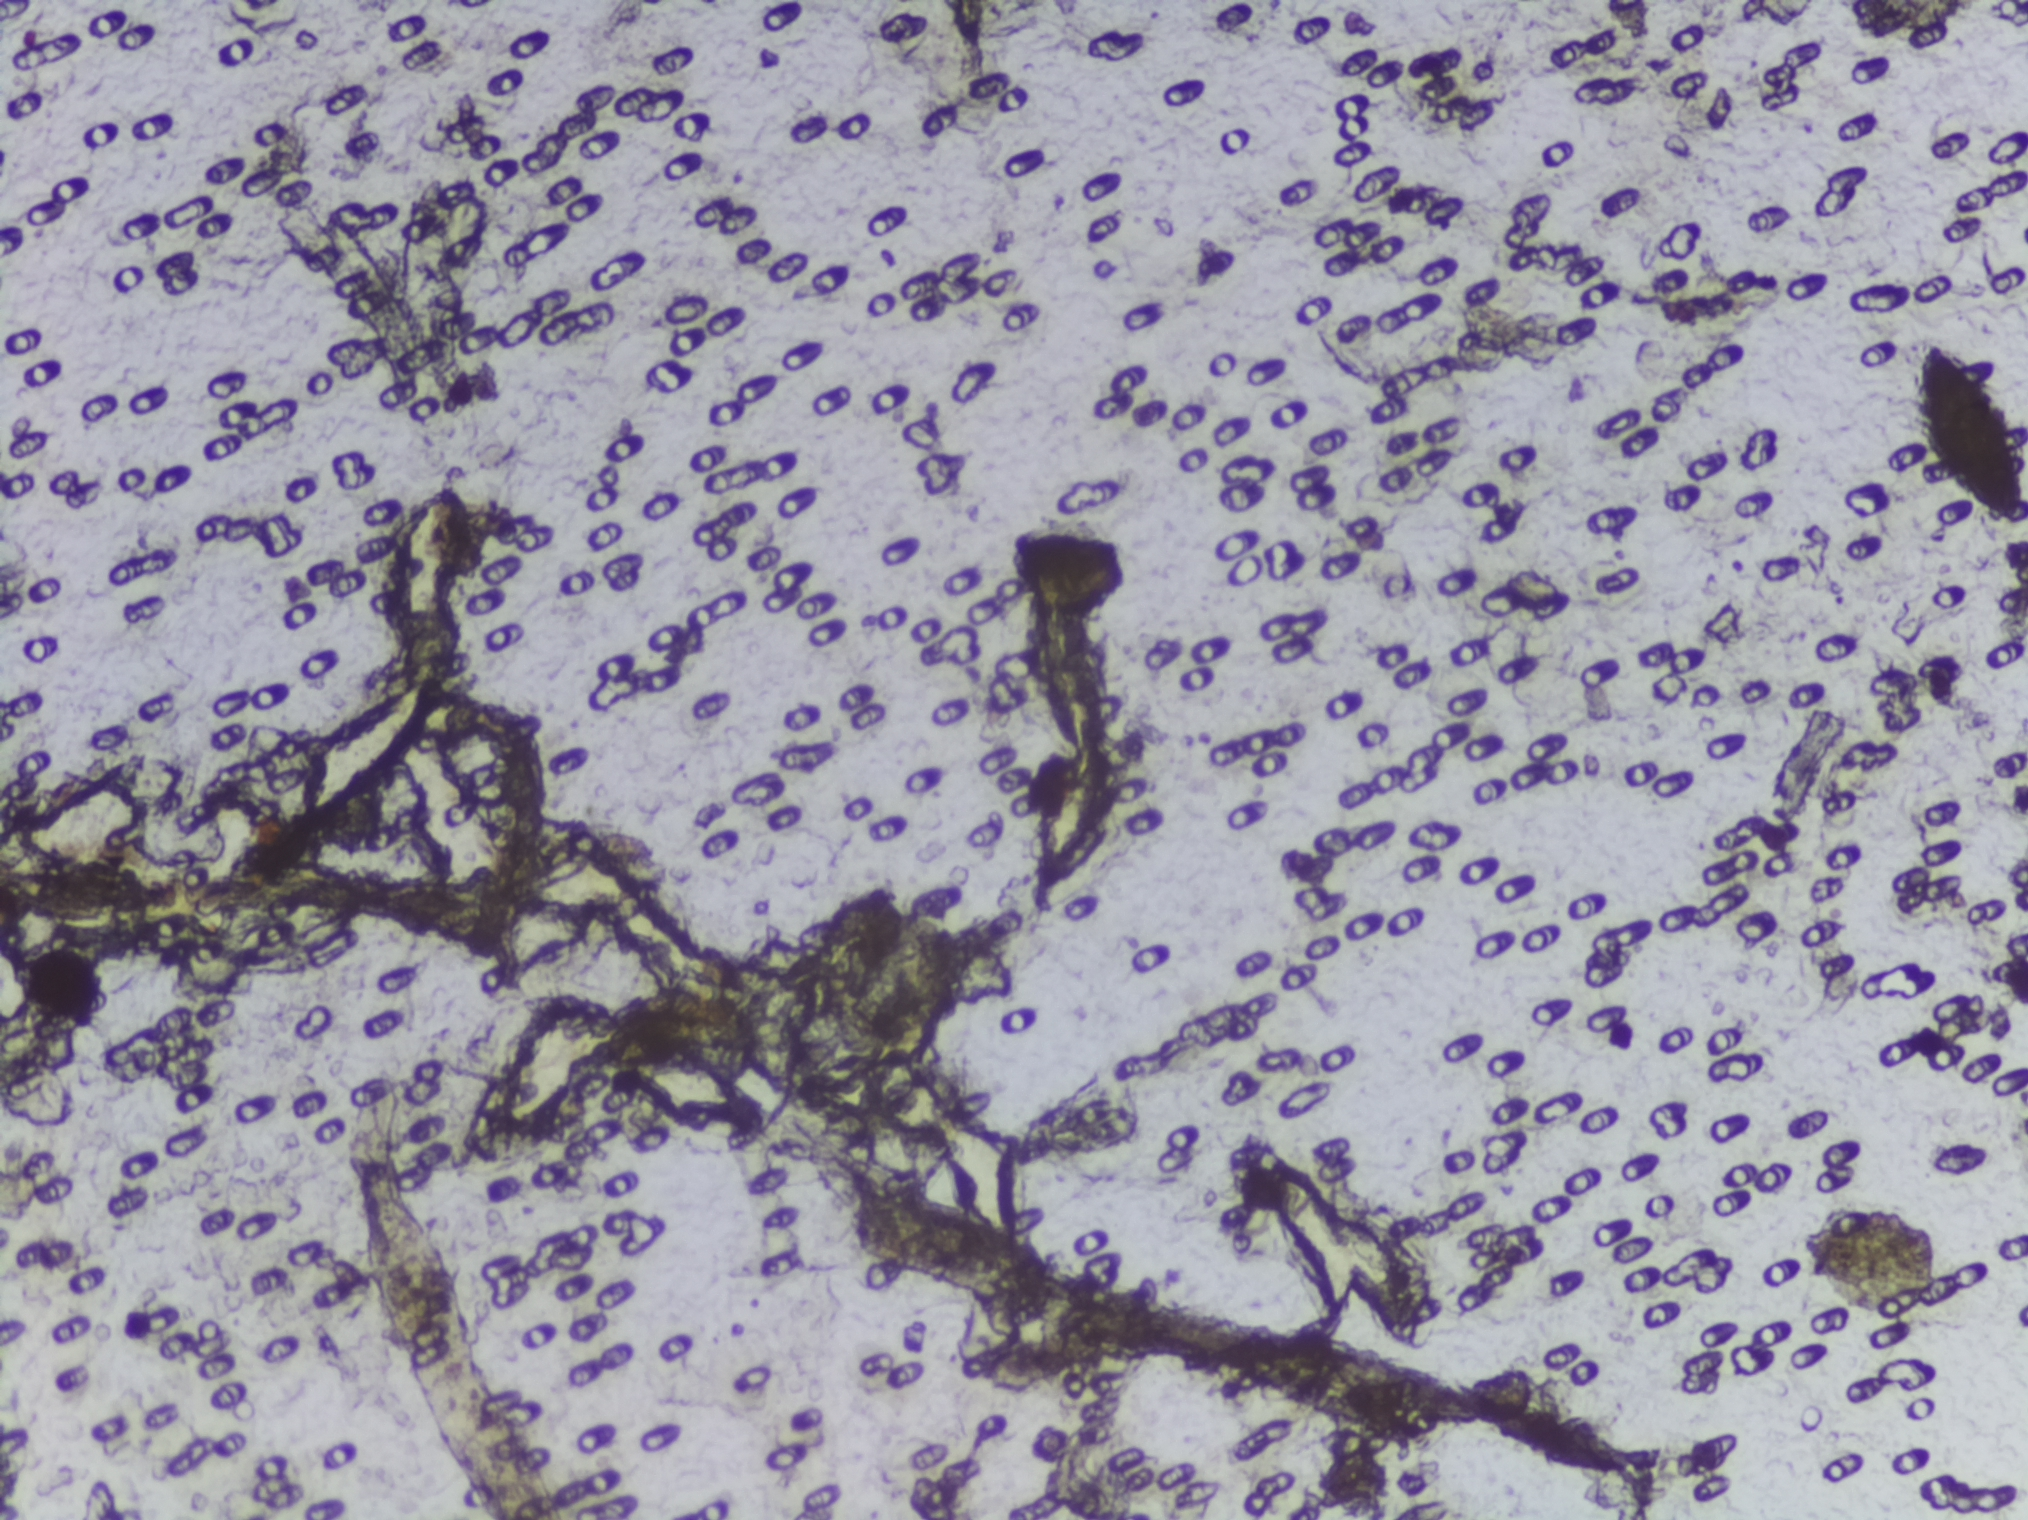
Photomicrograph of a urine filtration membrane, 4× objective.
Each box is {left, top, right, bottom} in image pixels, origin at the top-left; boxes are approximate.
One area of this image is outlined as Schistosoma eggs: {1906, 331, 2027, 521} (reaching the right edge of the frame). A single outlined area may contain several eggs. A marked egg may occasionally be S. mansoni rather than S. haematobium.